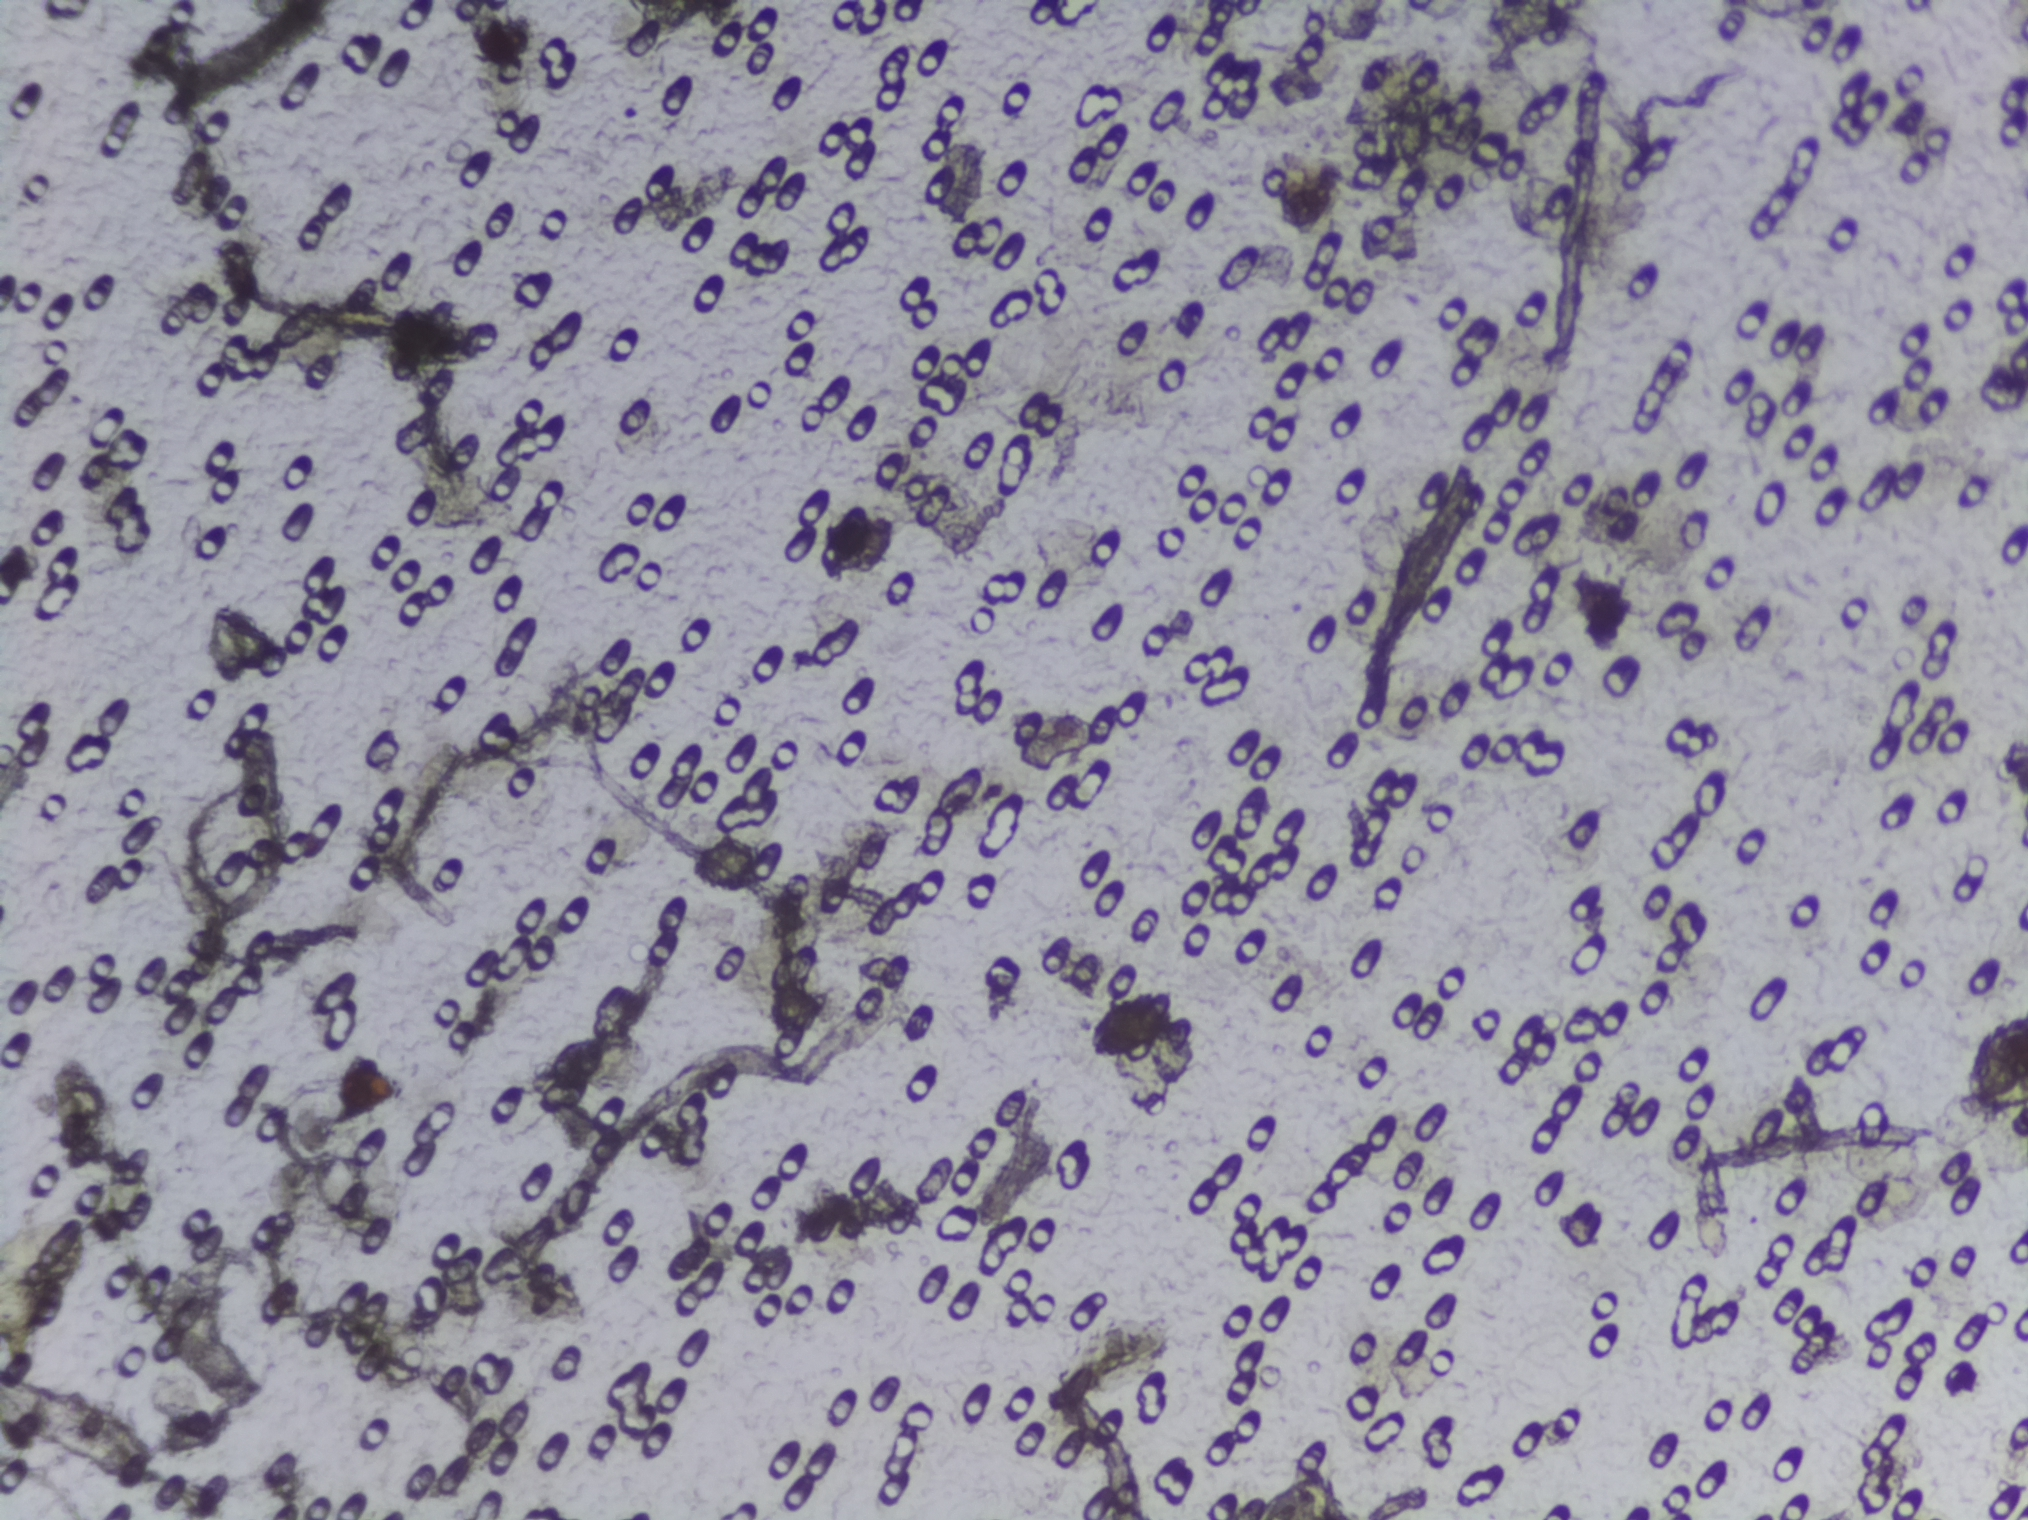
Urine filtration membrane under a 4× objective, photographed by an automated digital microscope. The field of view is about 1.5 mm × 1.1 mm.
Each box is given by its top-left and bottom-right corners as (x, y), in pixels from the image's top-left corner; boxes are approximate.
The expert annotation outlines no Schistosoma egg in this image.